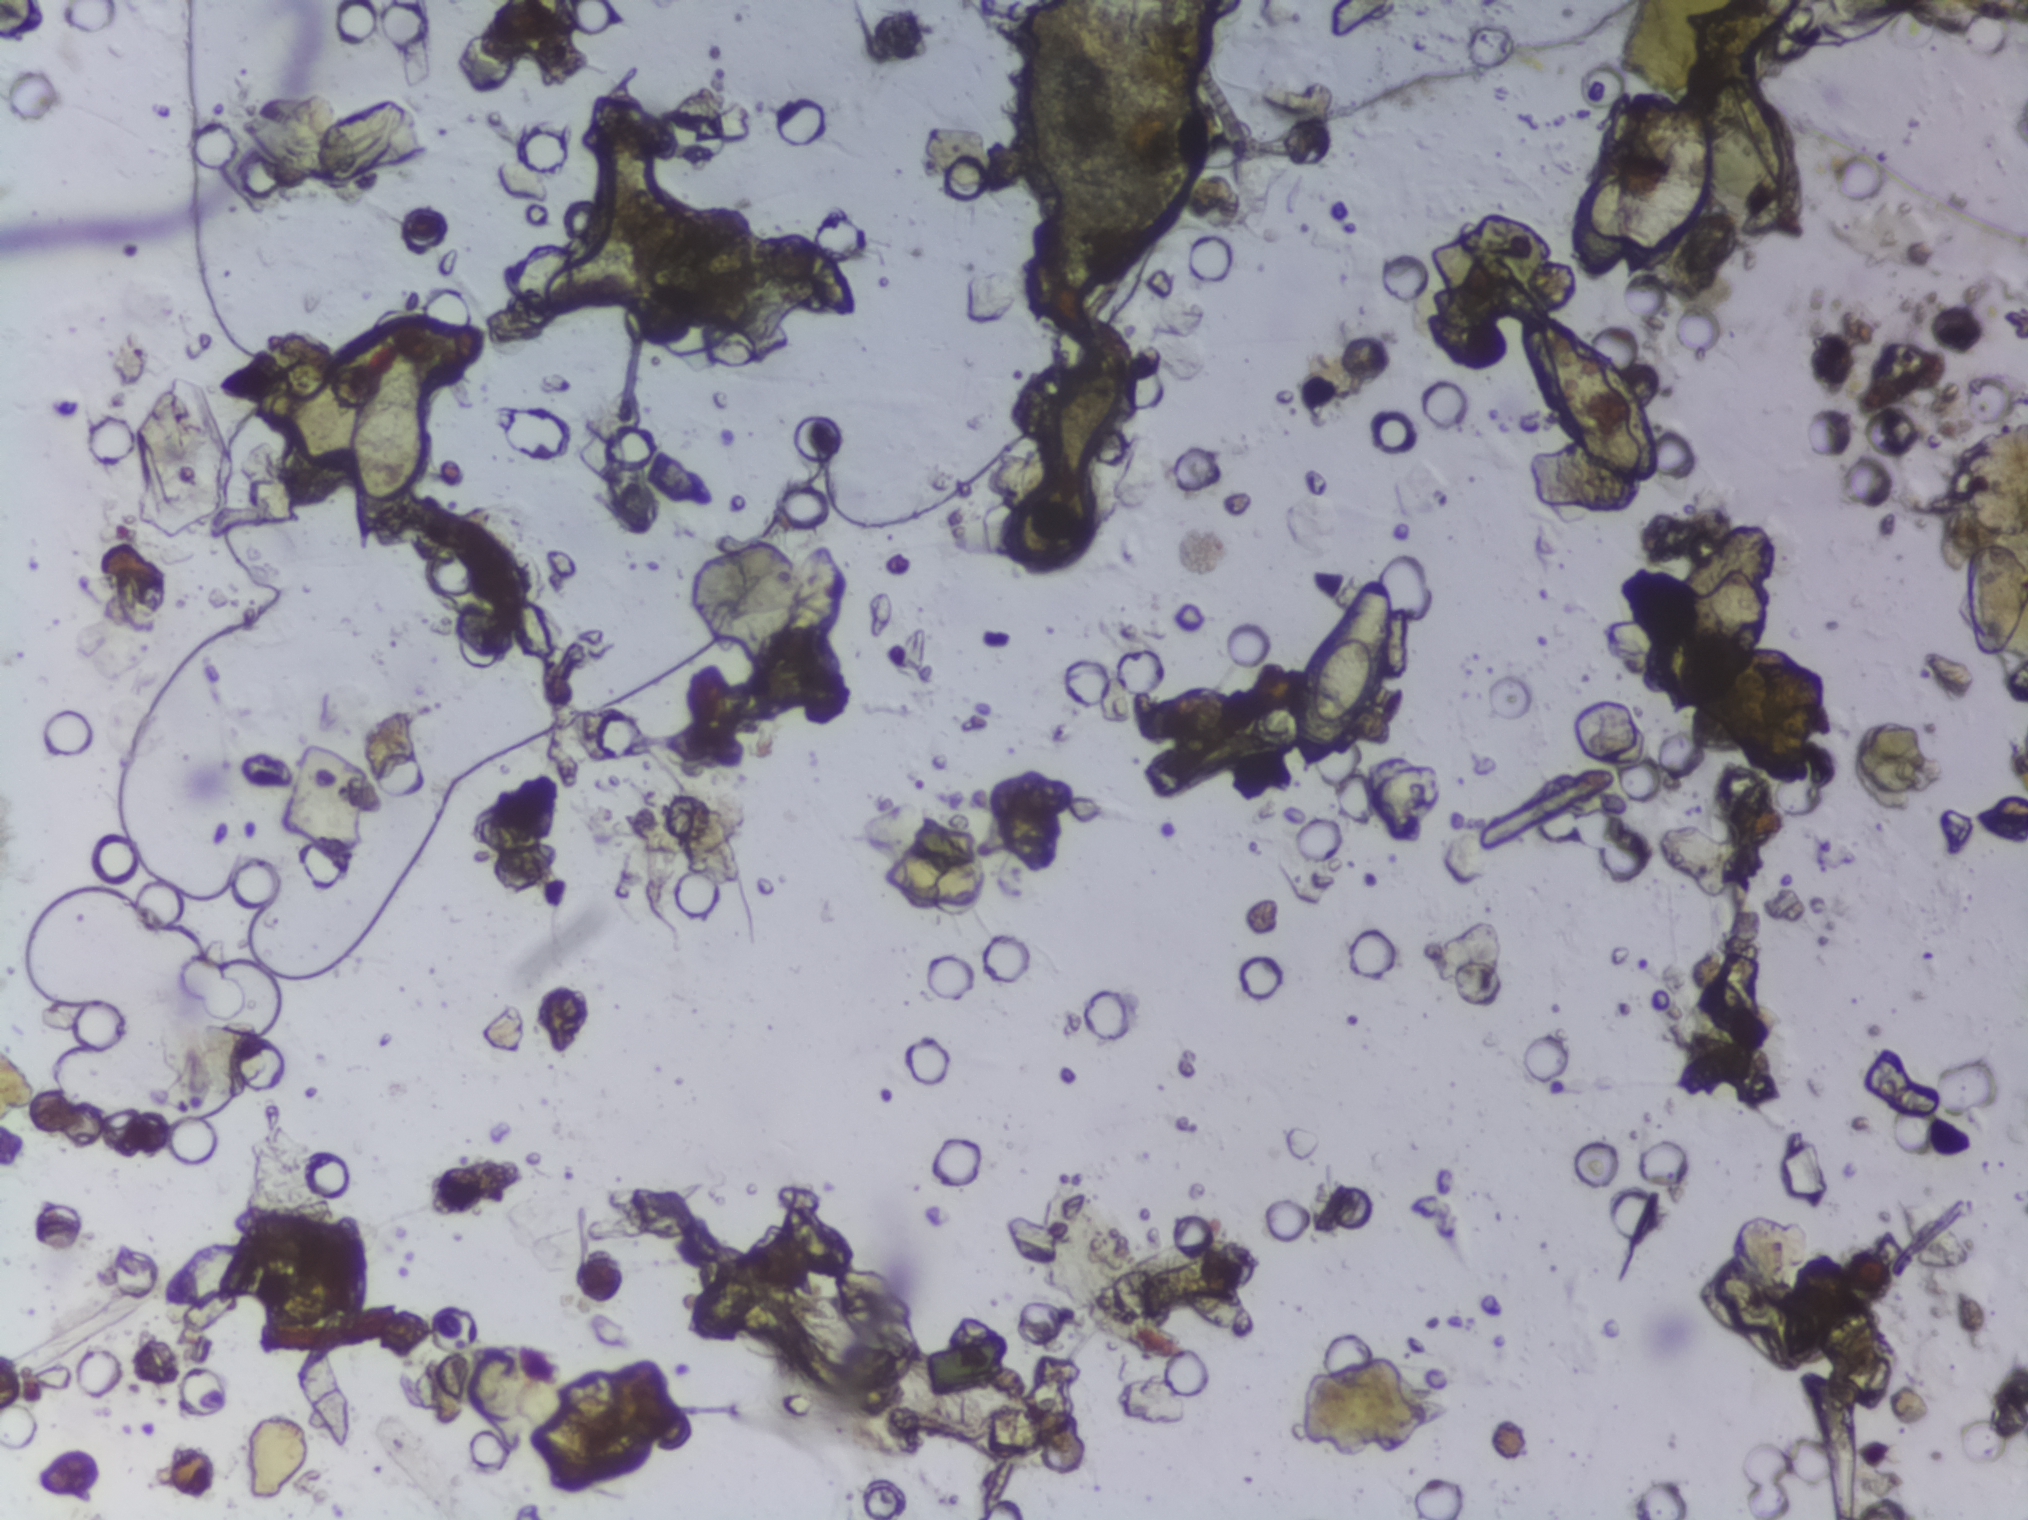
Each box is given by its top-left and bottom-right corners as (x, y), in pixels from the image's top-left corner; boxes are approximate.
Schistosoma eggs are outlined in five areas of this image, listed from left to right: top-left (348, 331), bottom-right (429, 543); top-left (1288, 575), bottom-right (1396, 774); top-left (1512, 304), bottom-right (1663, 488); top-left (1579, 86), bottom-right (1718, 283); top-left (1774, 0), bottom-right (1908, 44) (reaching the top edge of the frame). An outlined area can hold more than one egg.
One field of view of a urine filter membrane, 4× objective, 2028 × 1520 pixels.